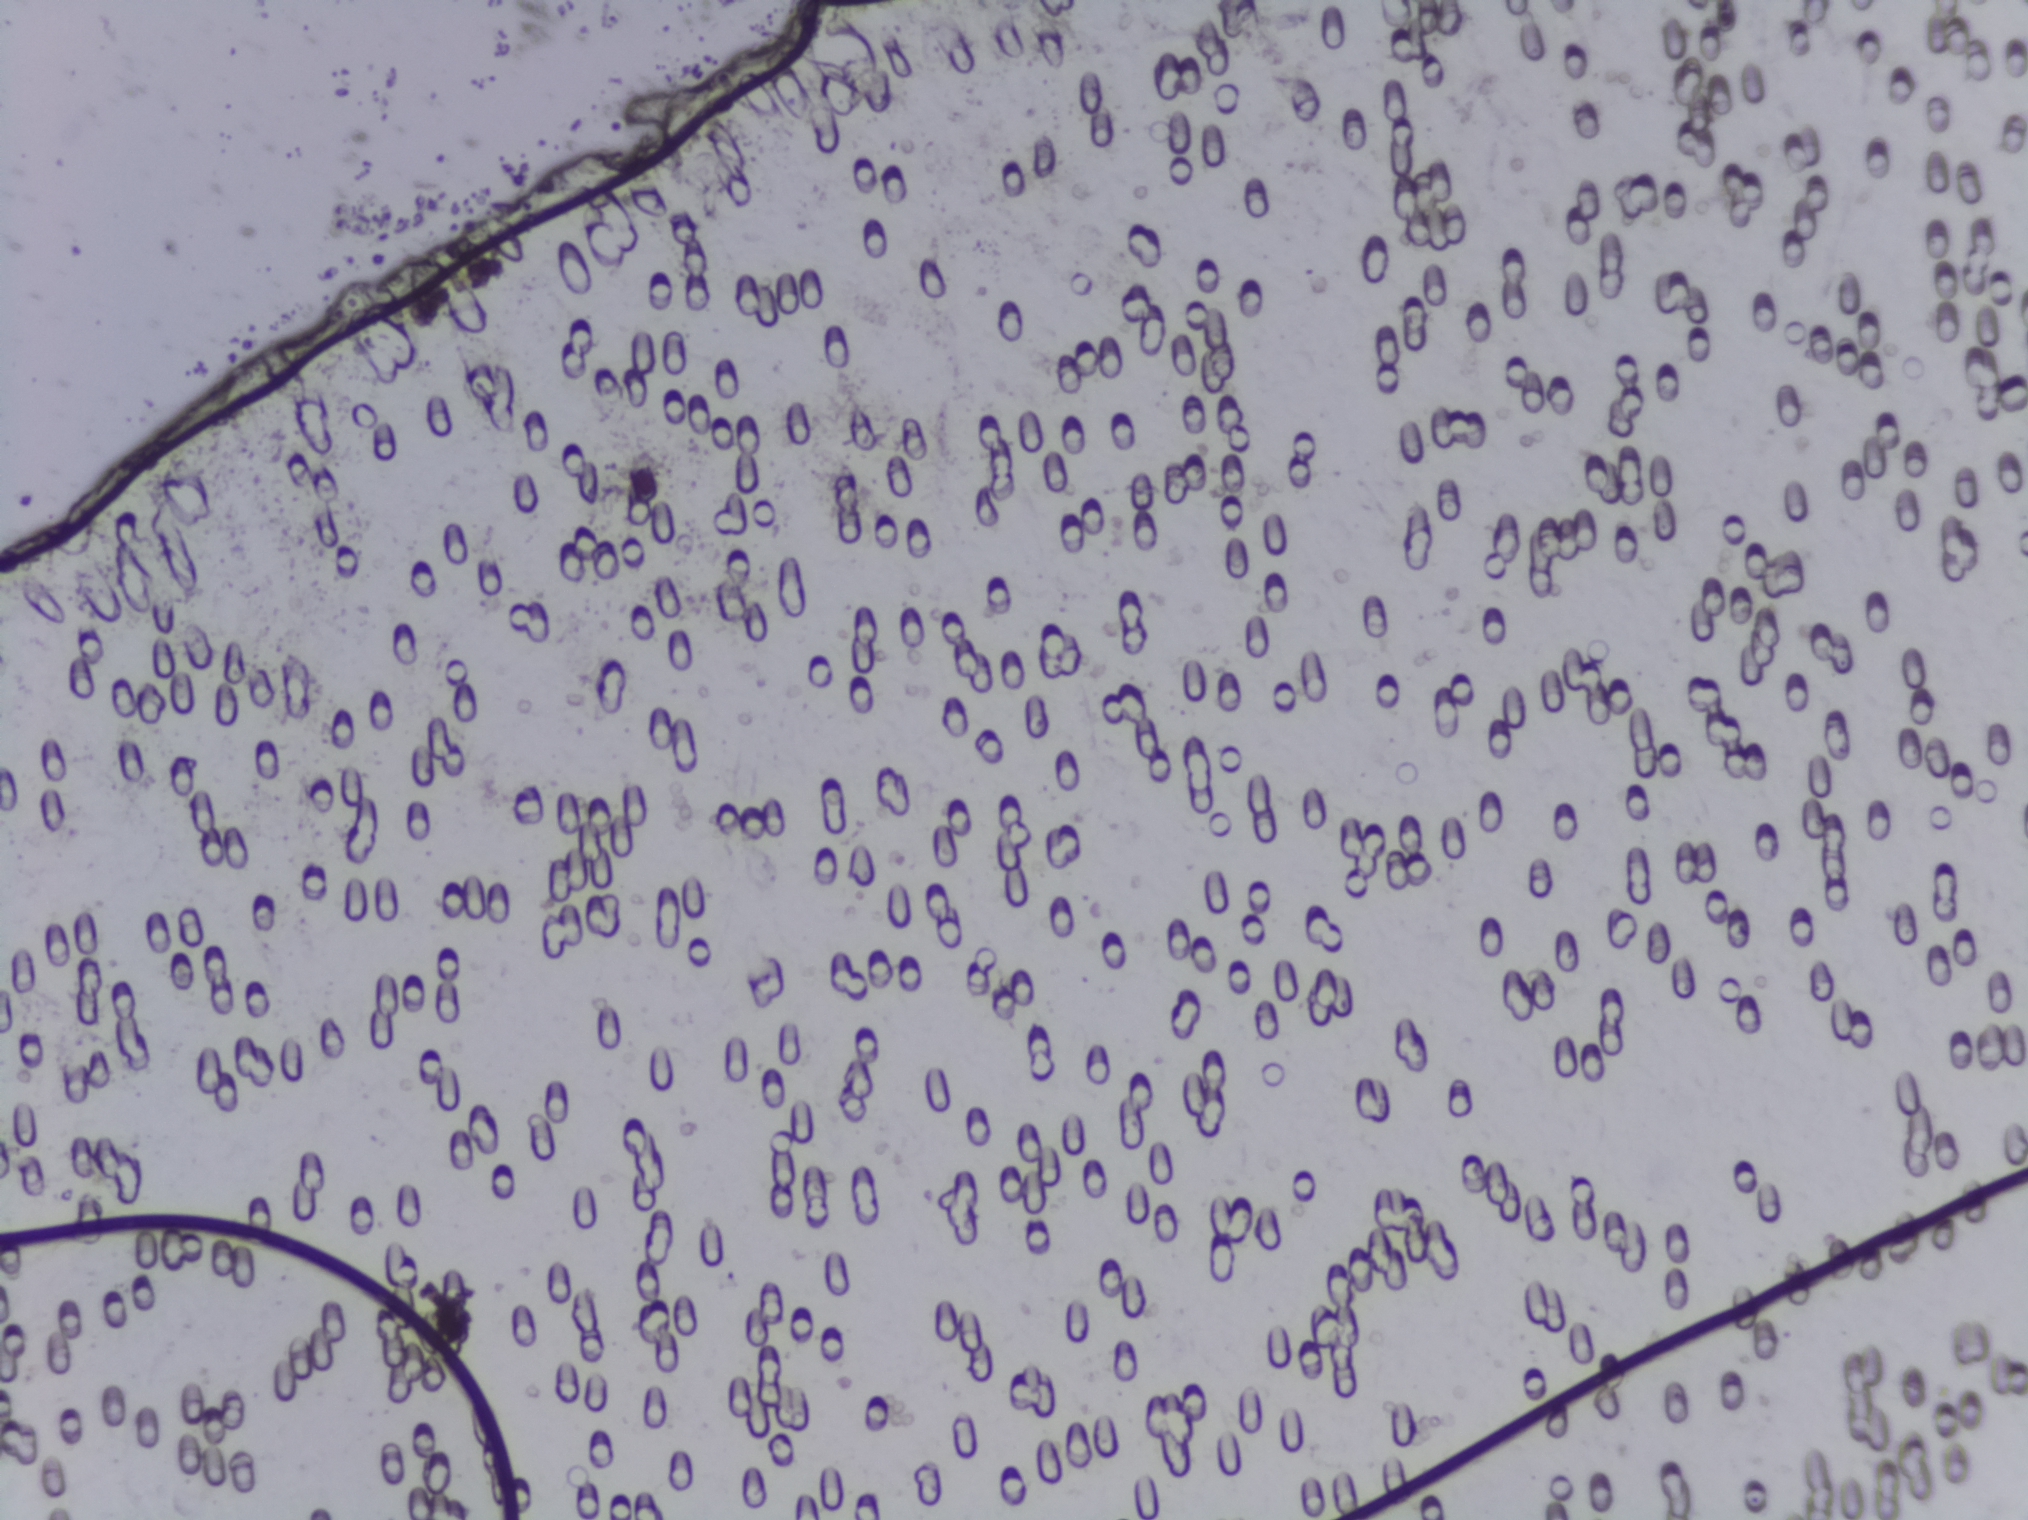
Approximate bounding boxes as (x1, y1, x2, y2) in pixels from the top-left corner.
Schistosoma eggs: none outlined.
Photomicrograph of a urine filtration membrane, 4× objective.